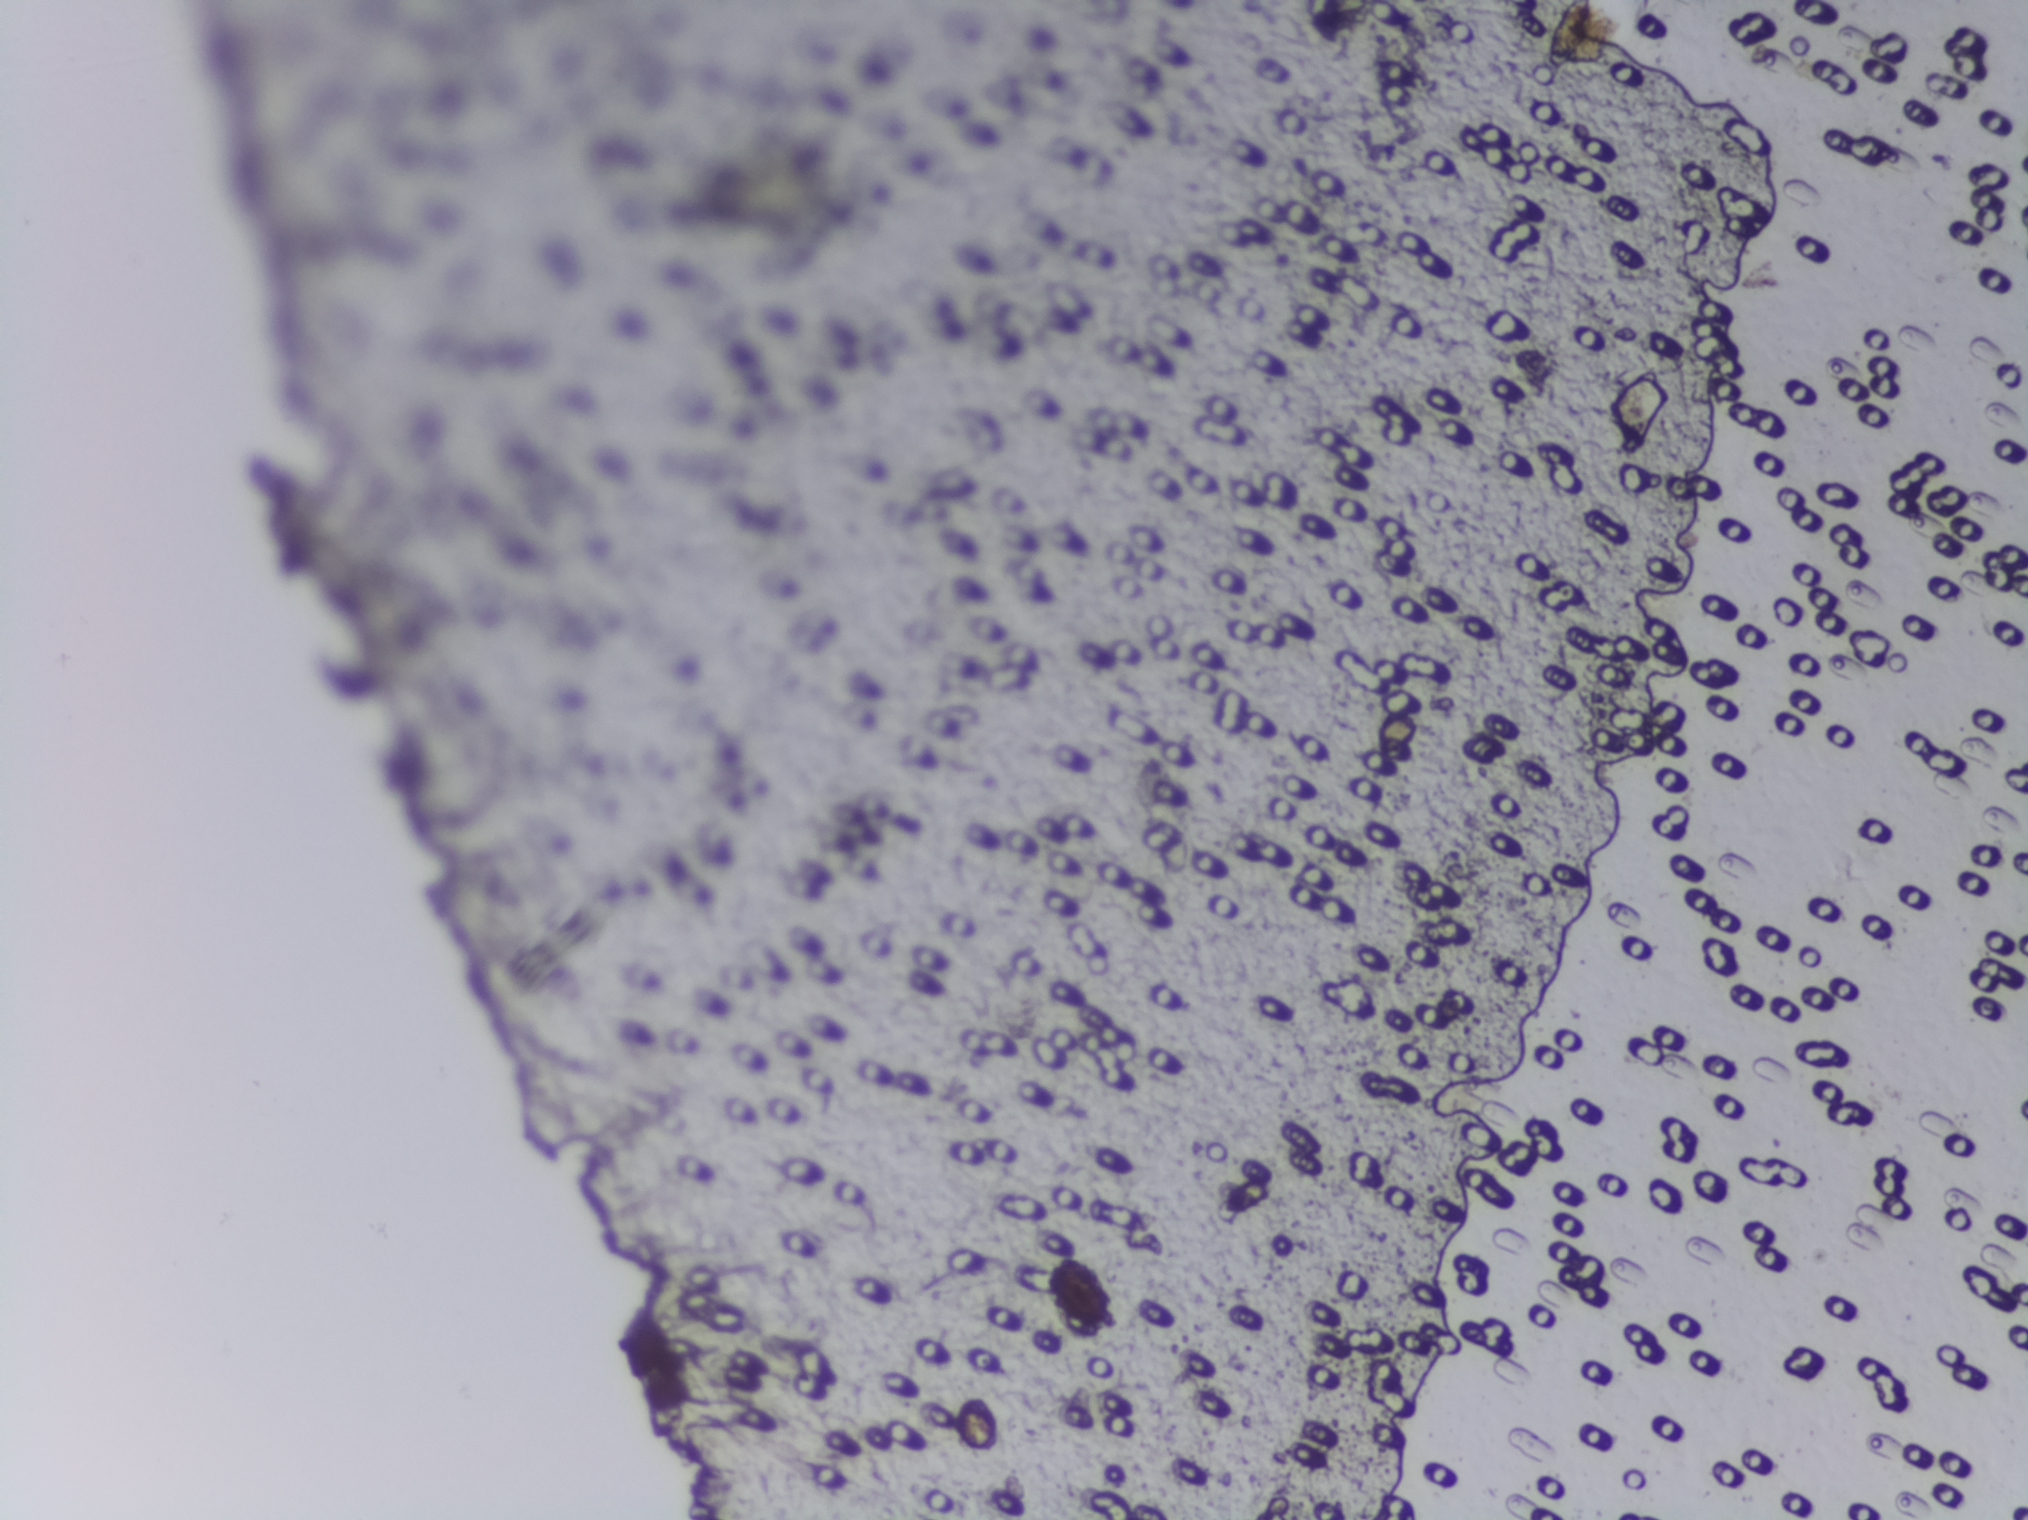
One field of view of a urine filter membrane, 4× objective, 2028 × 1520 pixels.
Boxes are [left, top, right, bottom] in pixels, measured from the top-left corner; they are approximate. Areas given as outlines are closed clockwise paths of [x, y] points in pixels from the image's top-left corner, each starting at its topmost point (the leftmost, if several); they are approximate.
No area of this image was outlined as a Schistosoma egg.